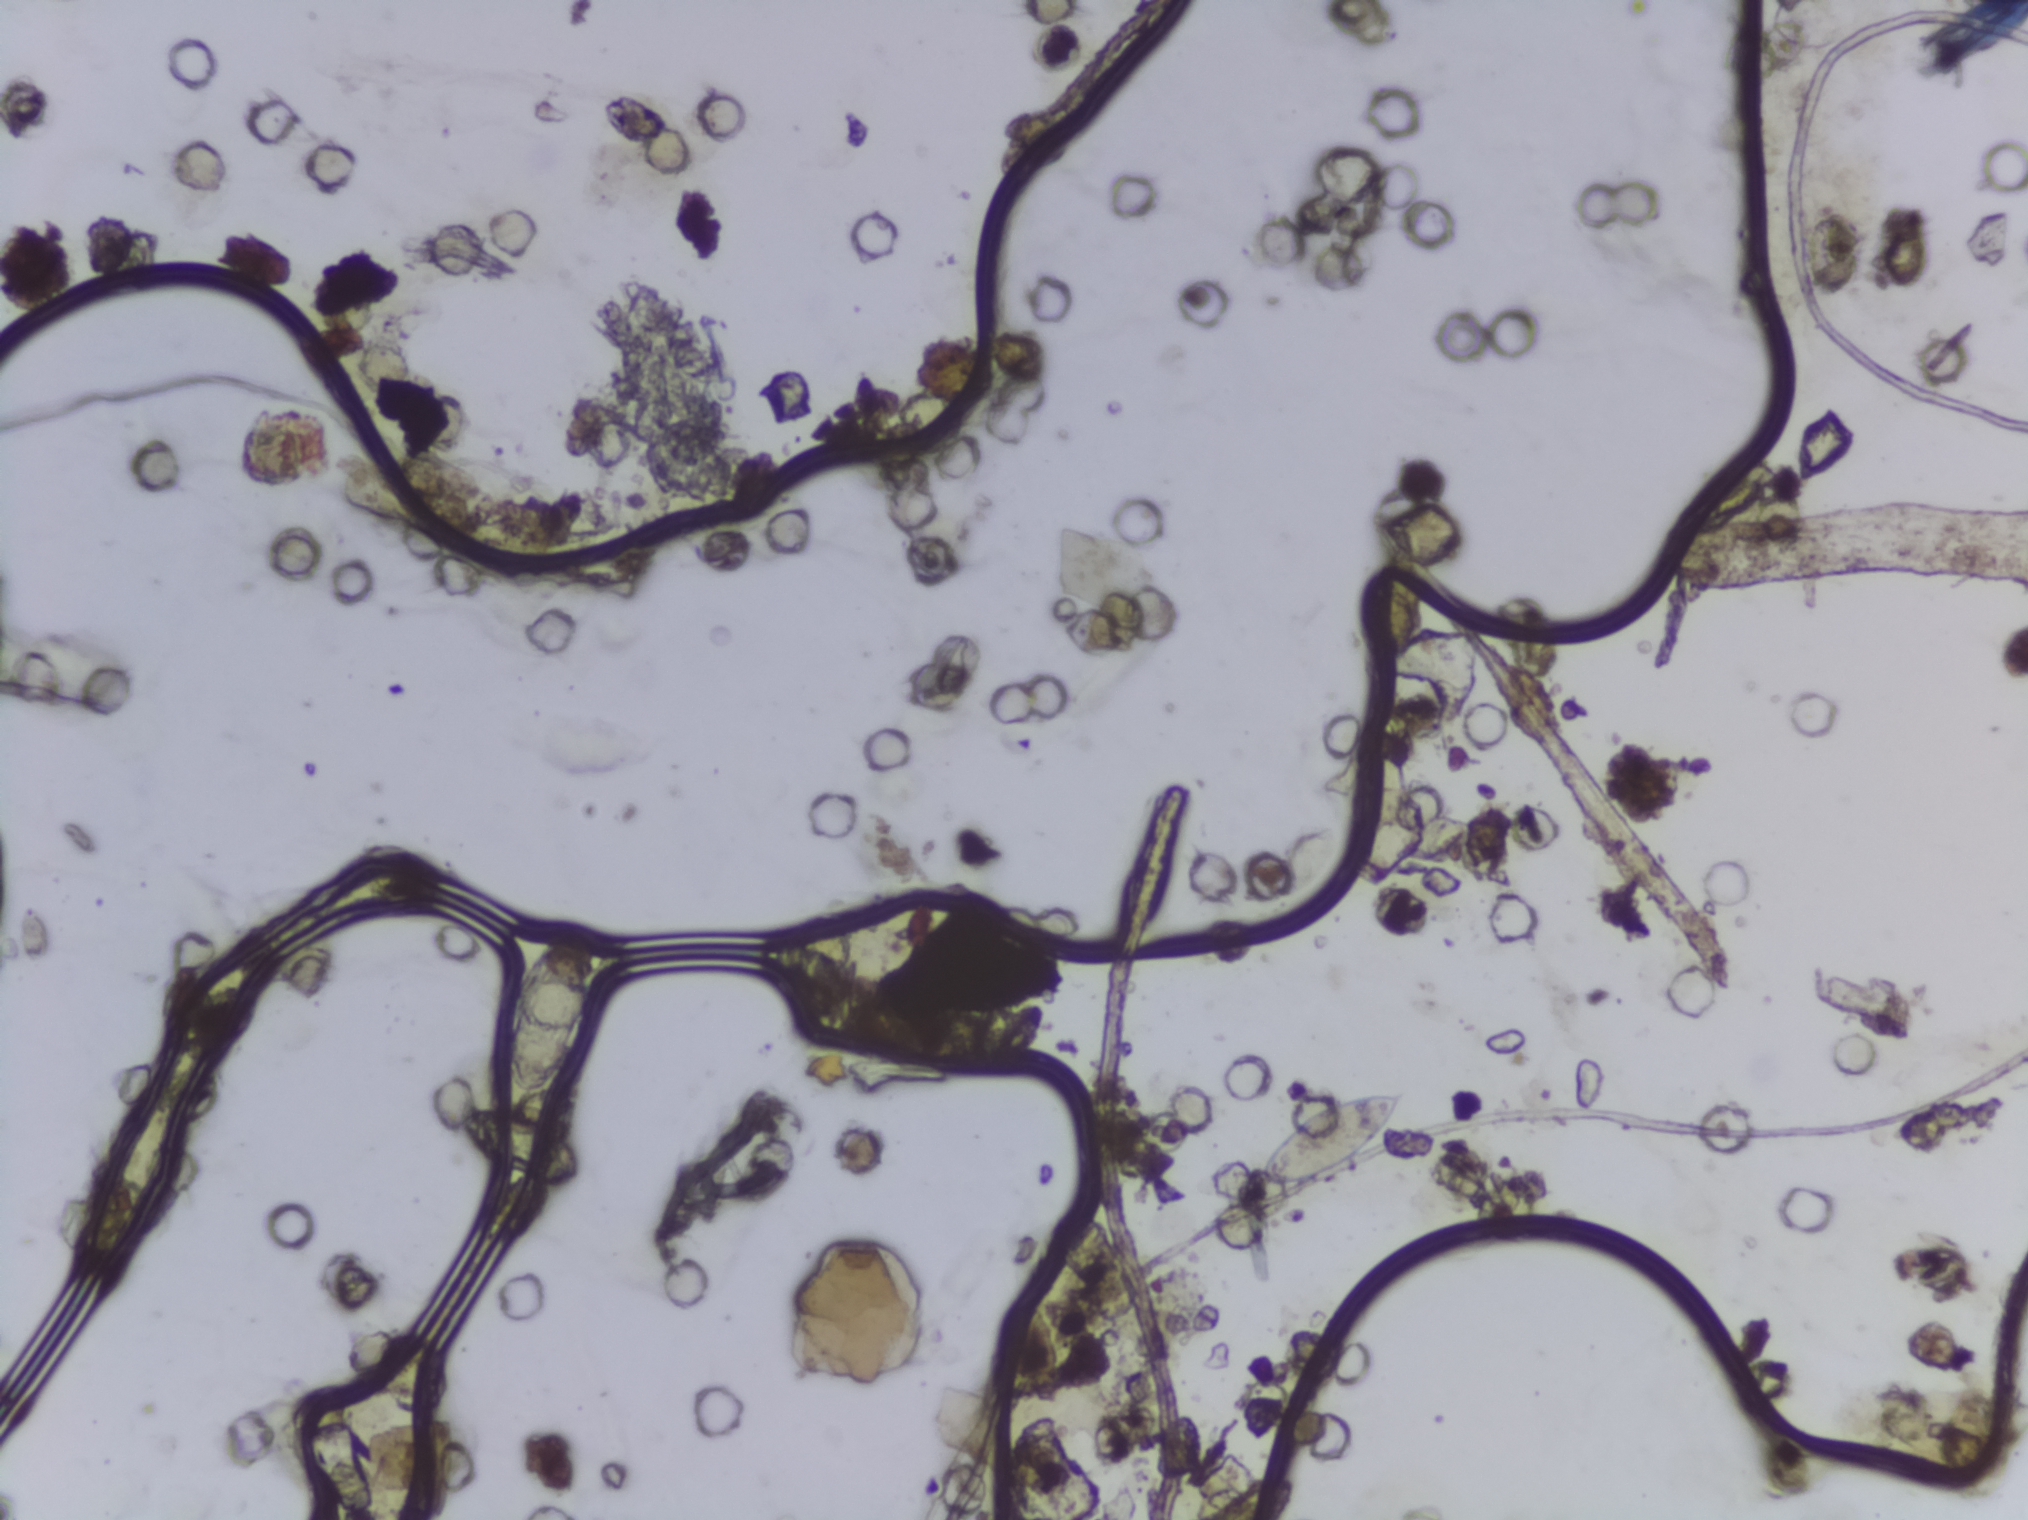
Microscope photograph (4× objective) of a membrane that a urine sample was filtered through. Field of view: about 1.5 mm wide and 1.1 mm high.
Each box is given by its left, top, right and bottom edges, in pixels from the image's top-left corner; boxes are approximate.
Findings: two areas outlined as Schistosoma eggs. Locations, left to right: (left=463, top=916, right=617, bottom=1197); (left=1246, top=1077, right=1415, bottom=1188). A single outlined area may contain several eggs. Any one outlined egg may, rarely, be S. mansoni rather than S. haematobium.